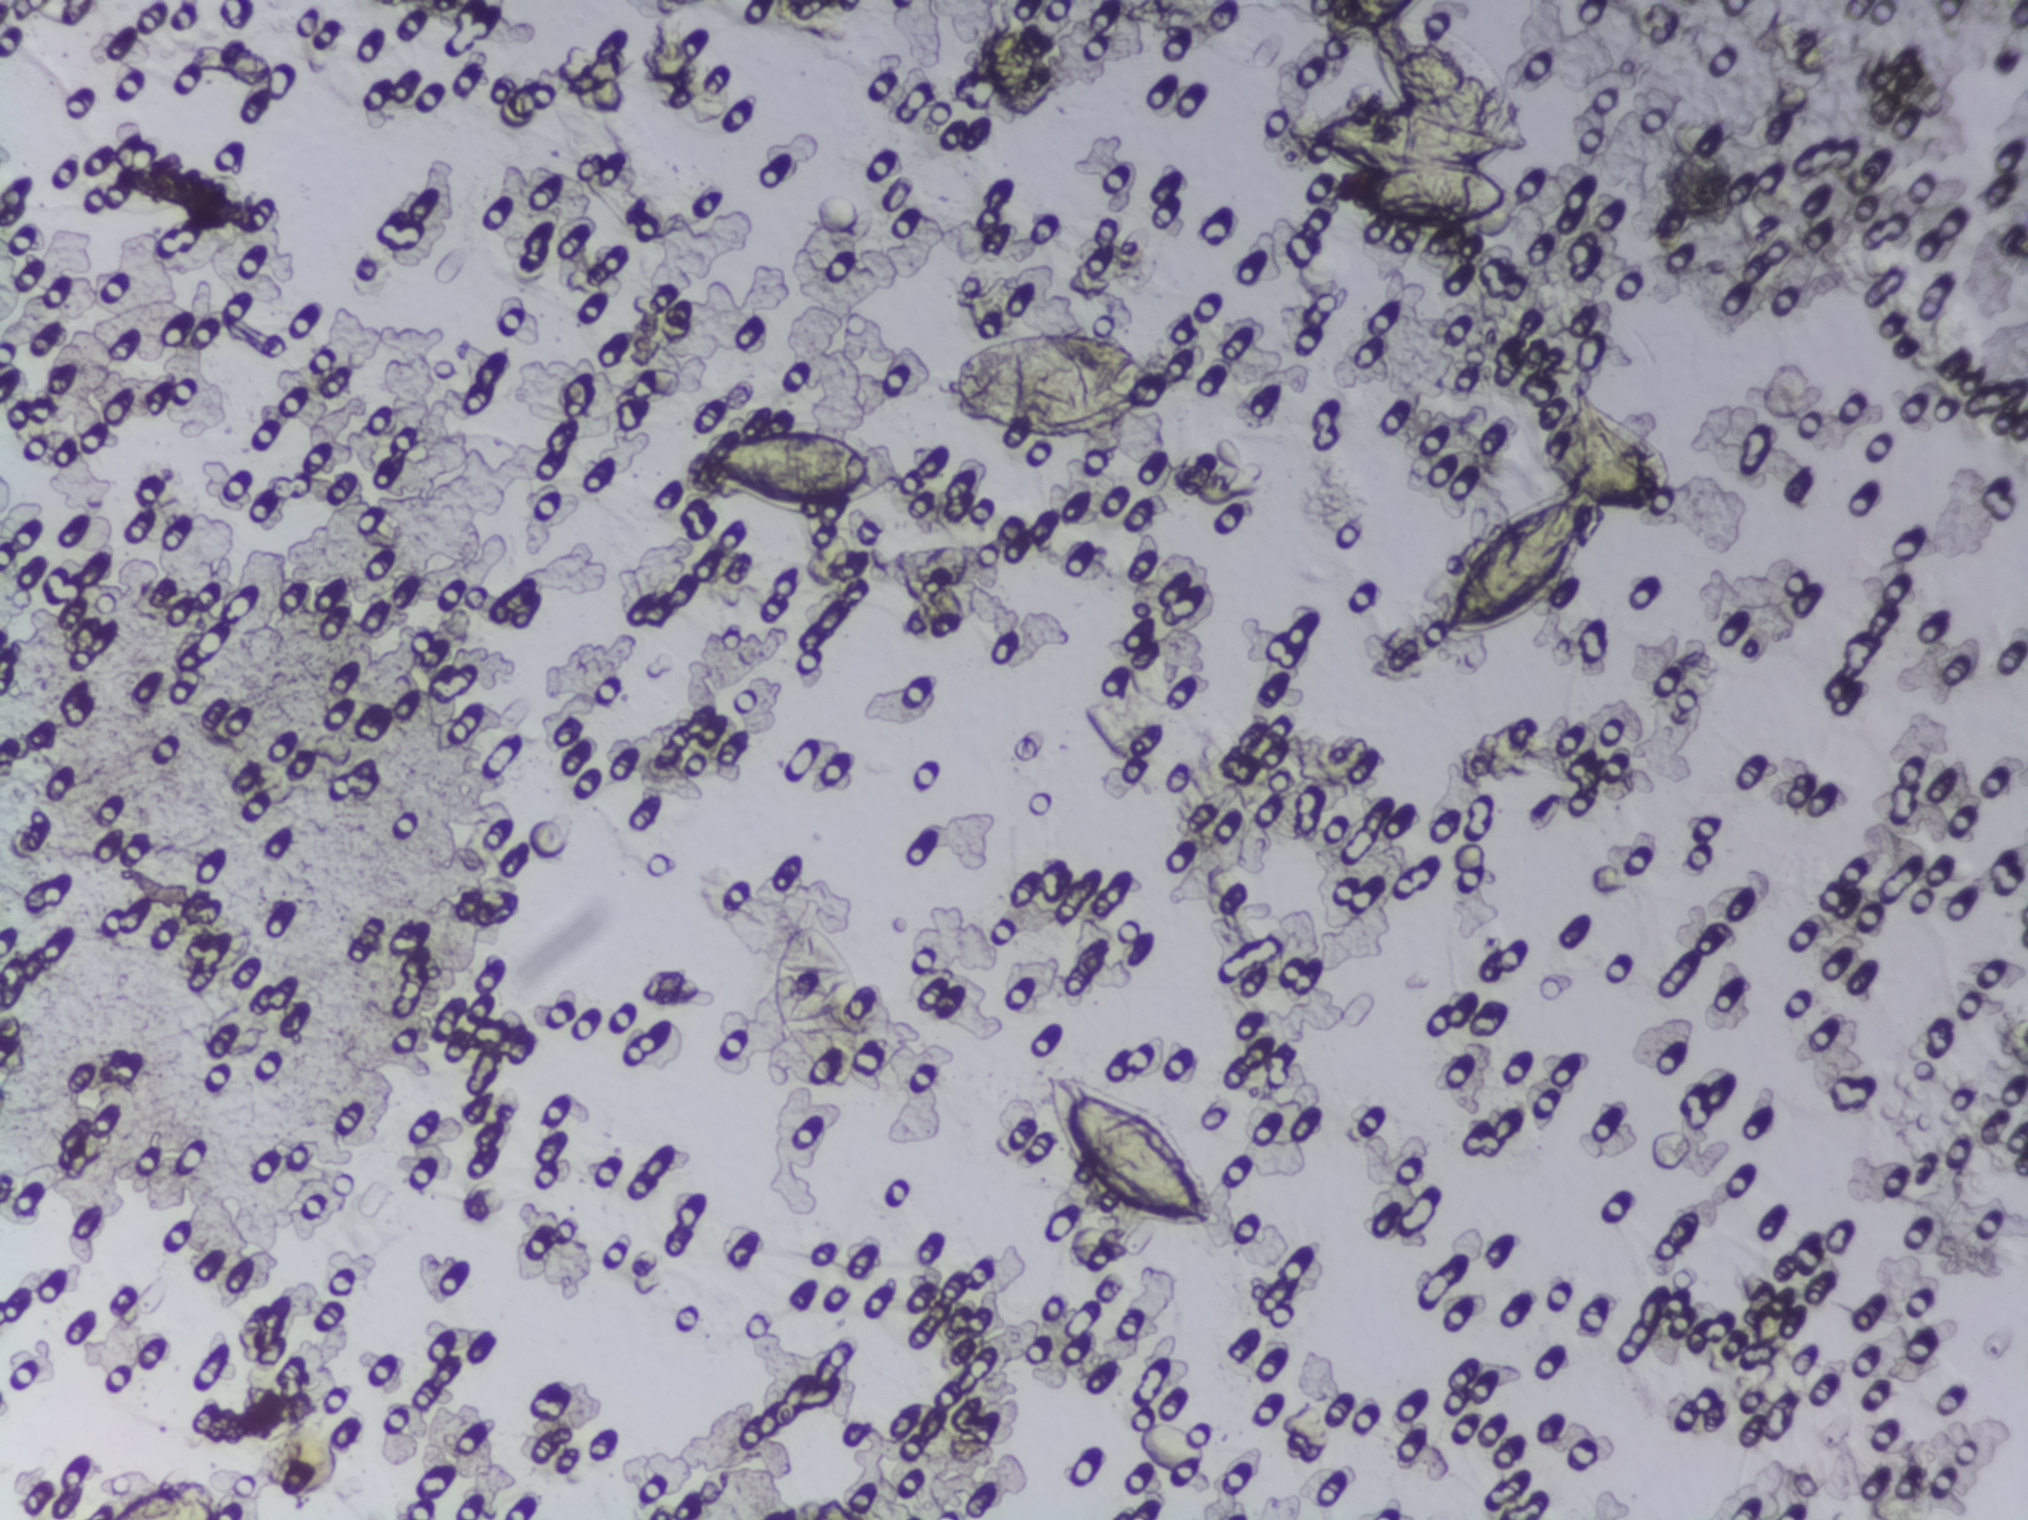
Microscope photograph (4× objective) of a membrane that a urine sample was filtered through.
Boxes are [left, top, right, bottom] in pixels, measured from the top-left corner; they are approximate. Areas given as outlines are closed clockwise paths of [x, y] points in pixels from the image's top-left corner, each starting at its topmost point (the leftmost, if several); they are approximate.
Seven areas of this image are outlined as Schistosoma eggs, from left to right: box [107, 1477, 225, 1519] (reaching the bottom edge of the frame); box [691, 421, 909, 517]; box [767, 906, 867, 1094]; box [945, 324, 1173, 446]; box [1044, 1067, 1216, 1229]; box [1293, 0, 1528, 225] (reaching the top edge of the frame); outline [1576, 376], [1613, 411], [1655, 430], [1673, 464], [1669, 492], [1646, 514], [1600, 507], [1548, 596], [1494, 631], [1446, 636], [1446, 583], [1458, 561], [1515, 497], [1558, 480], [1546, 419], [1572, 398]. An outlined area can hold more than one egg.